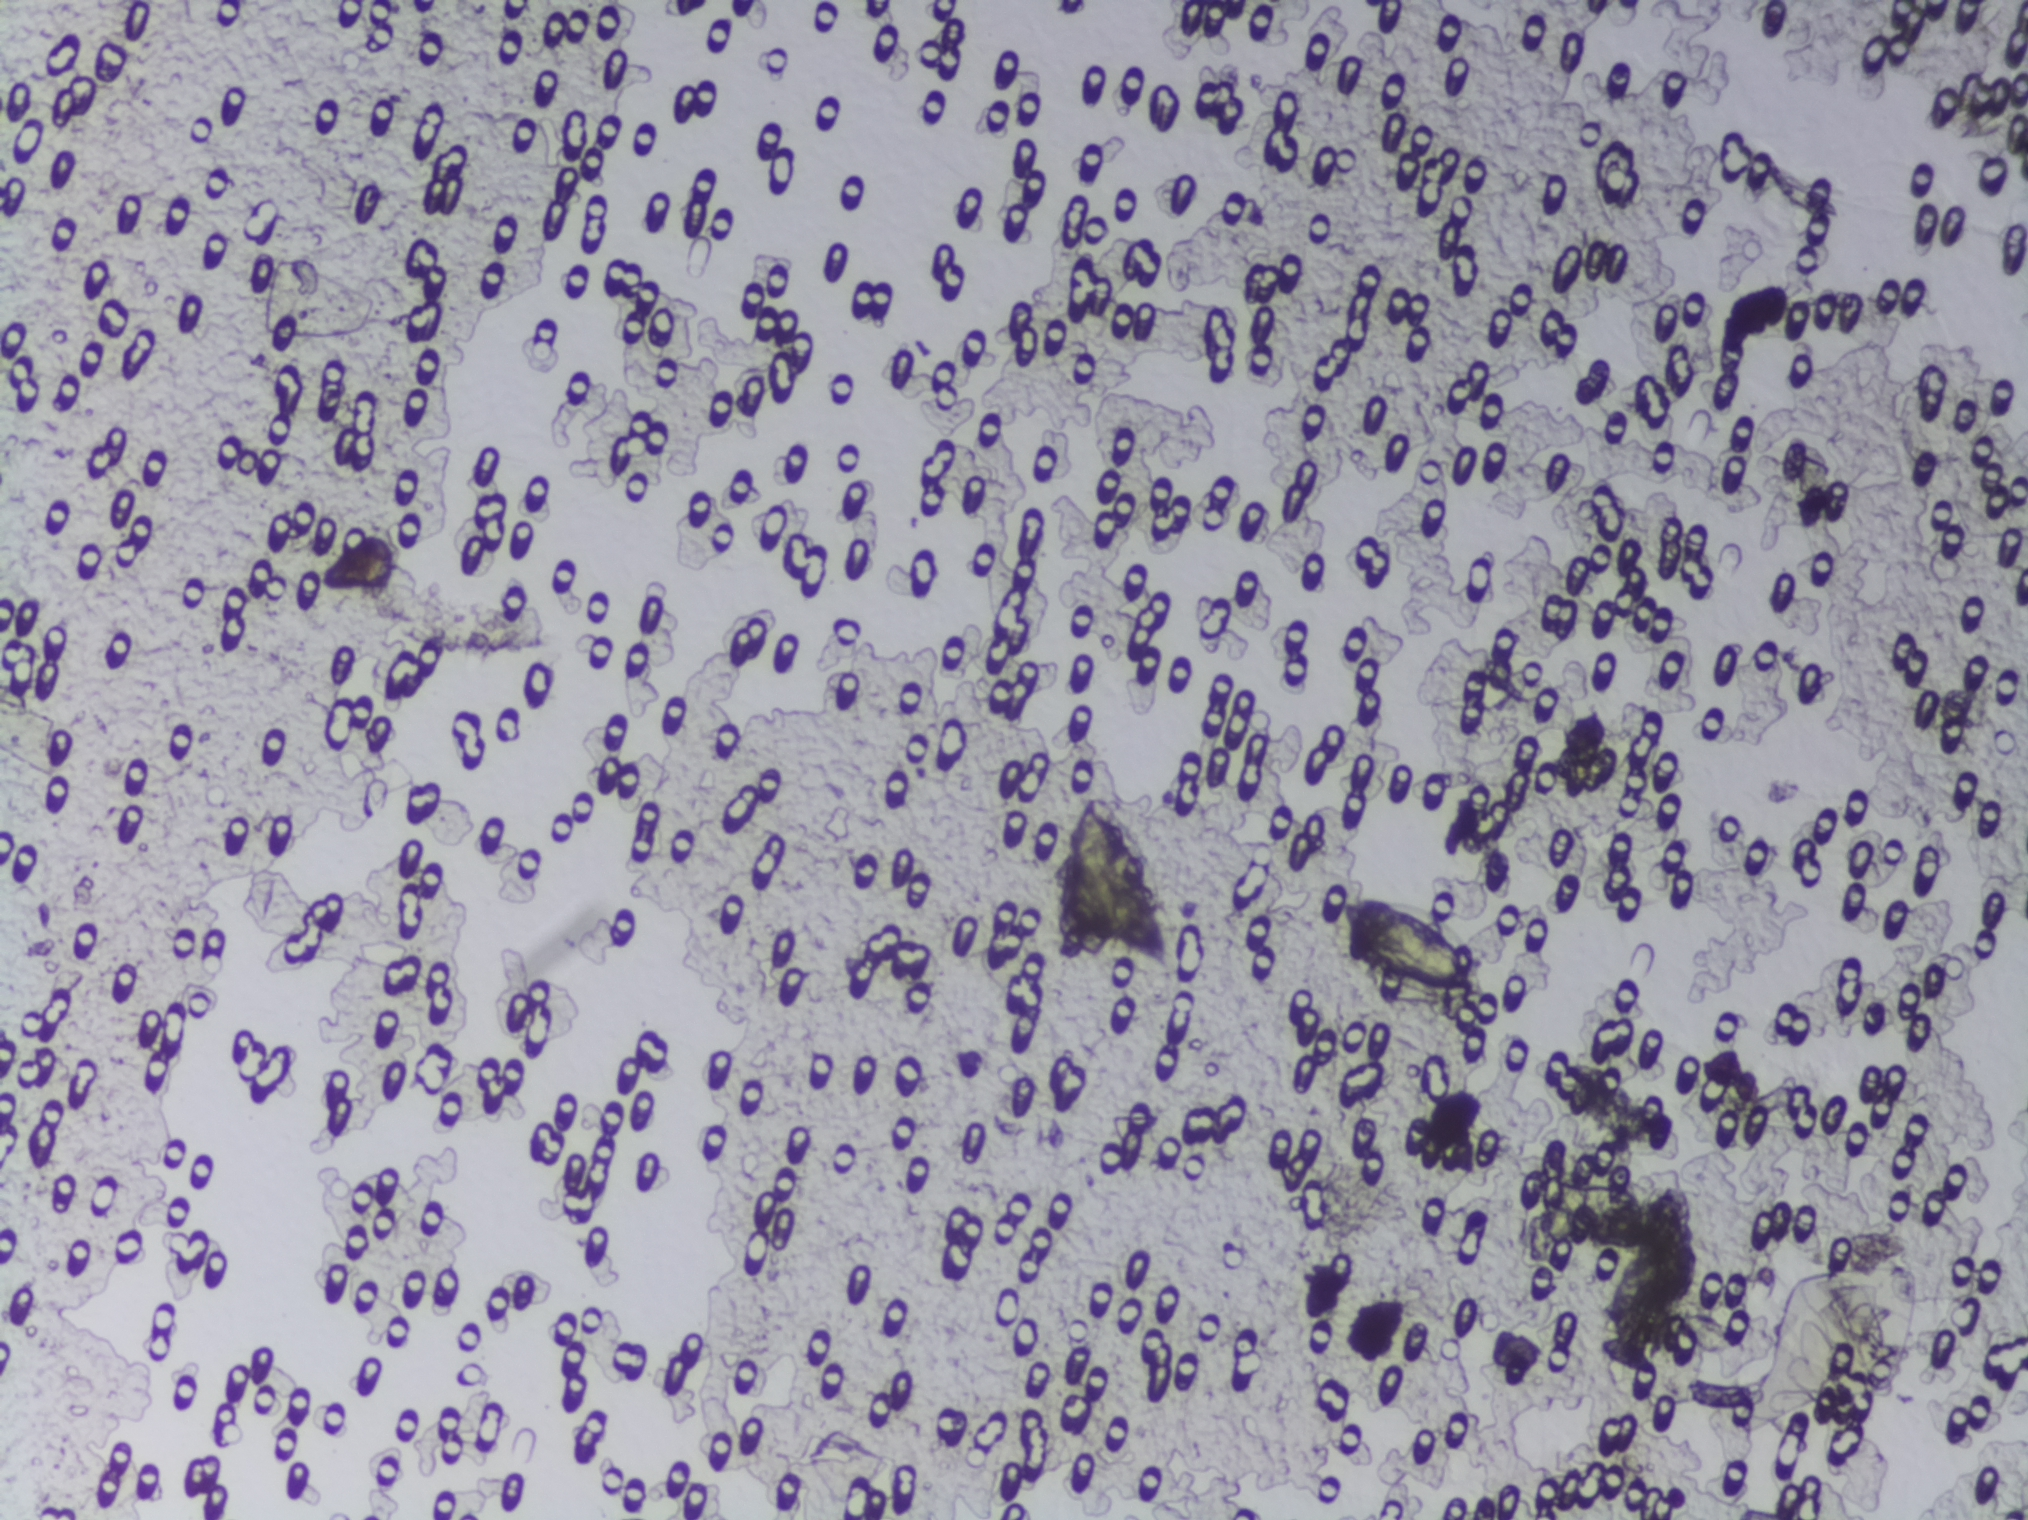
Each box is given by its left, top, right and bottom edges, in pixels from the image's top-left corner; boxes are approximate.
Findings: three areas outlined as Schistosoma eggs. Locations, left to right: (left=1055, top=797, right=1173, bottom=968); (left=1339, top=897, right=1487, bottom=1006); (left=1562, top=1055, right=1656, bottom=1148). Eggs that touch can end up inside the same outlined area. A marked egg may occasionally be S. mansoni rather than S. haematobium.
Photograph from an automated digital microscope: urine filter membrane, 4× objective.